Microscope photograph (4× objective) of a membrane that a urine sample was filtered through.
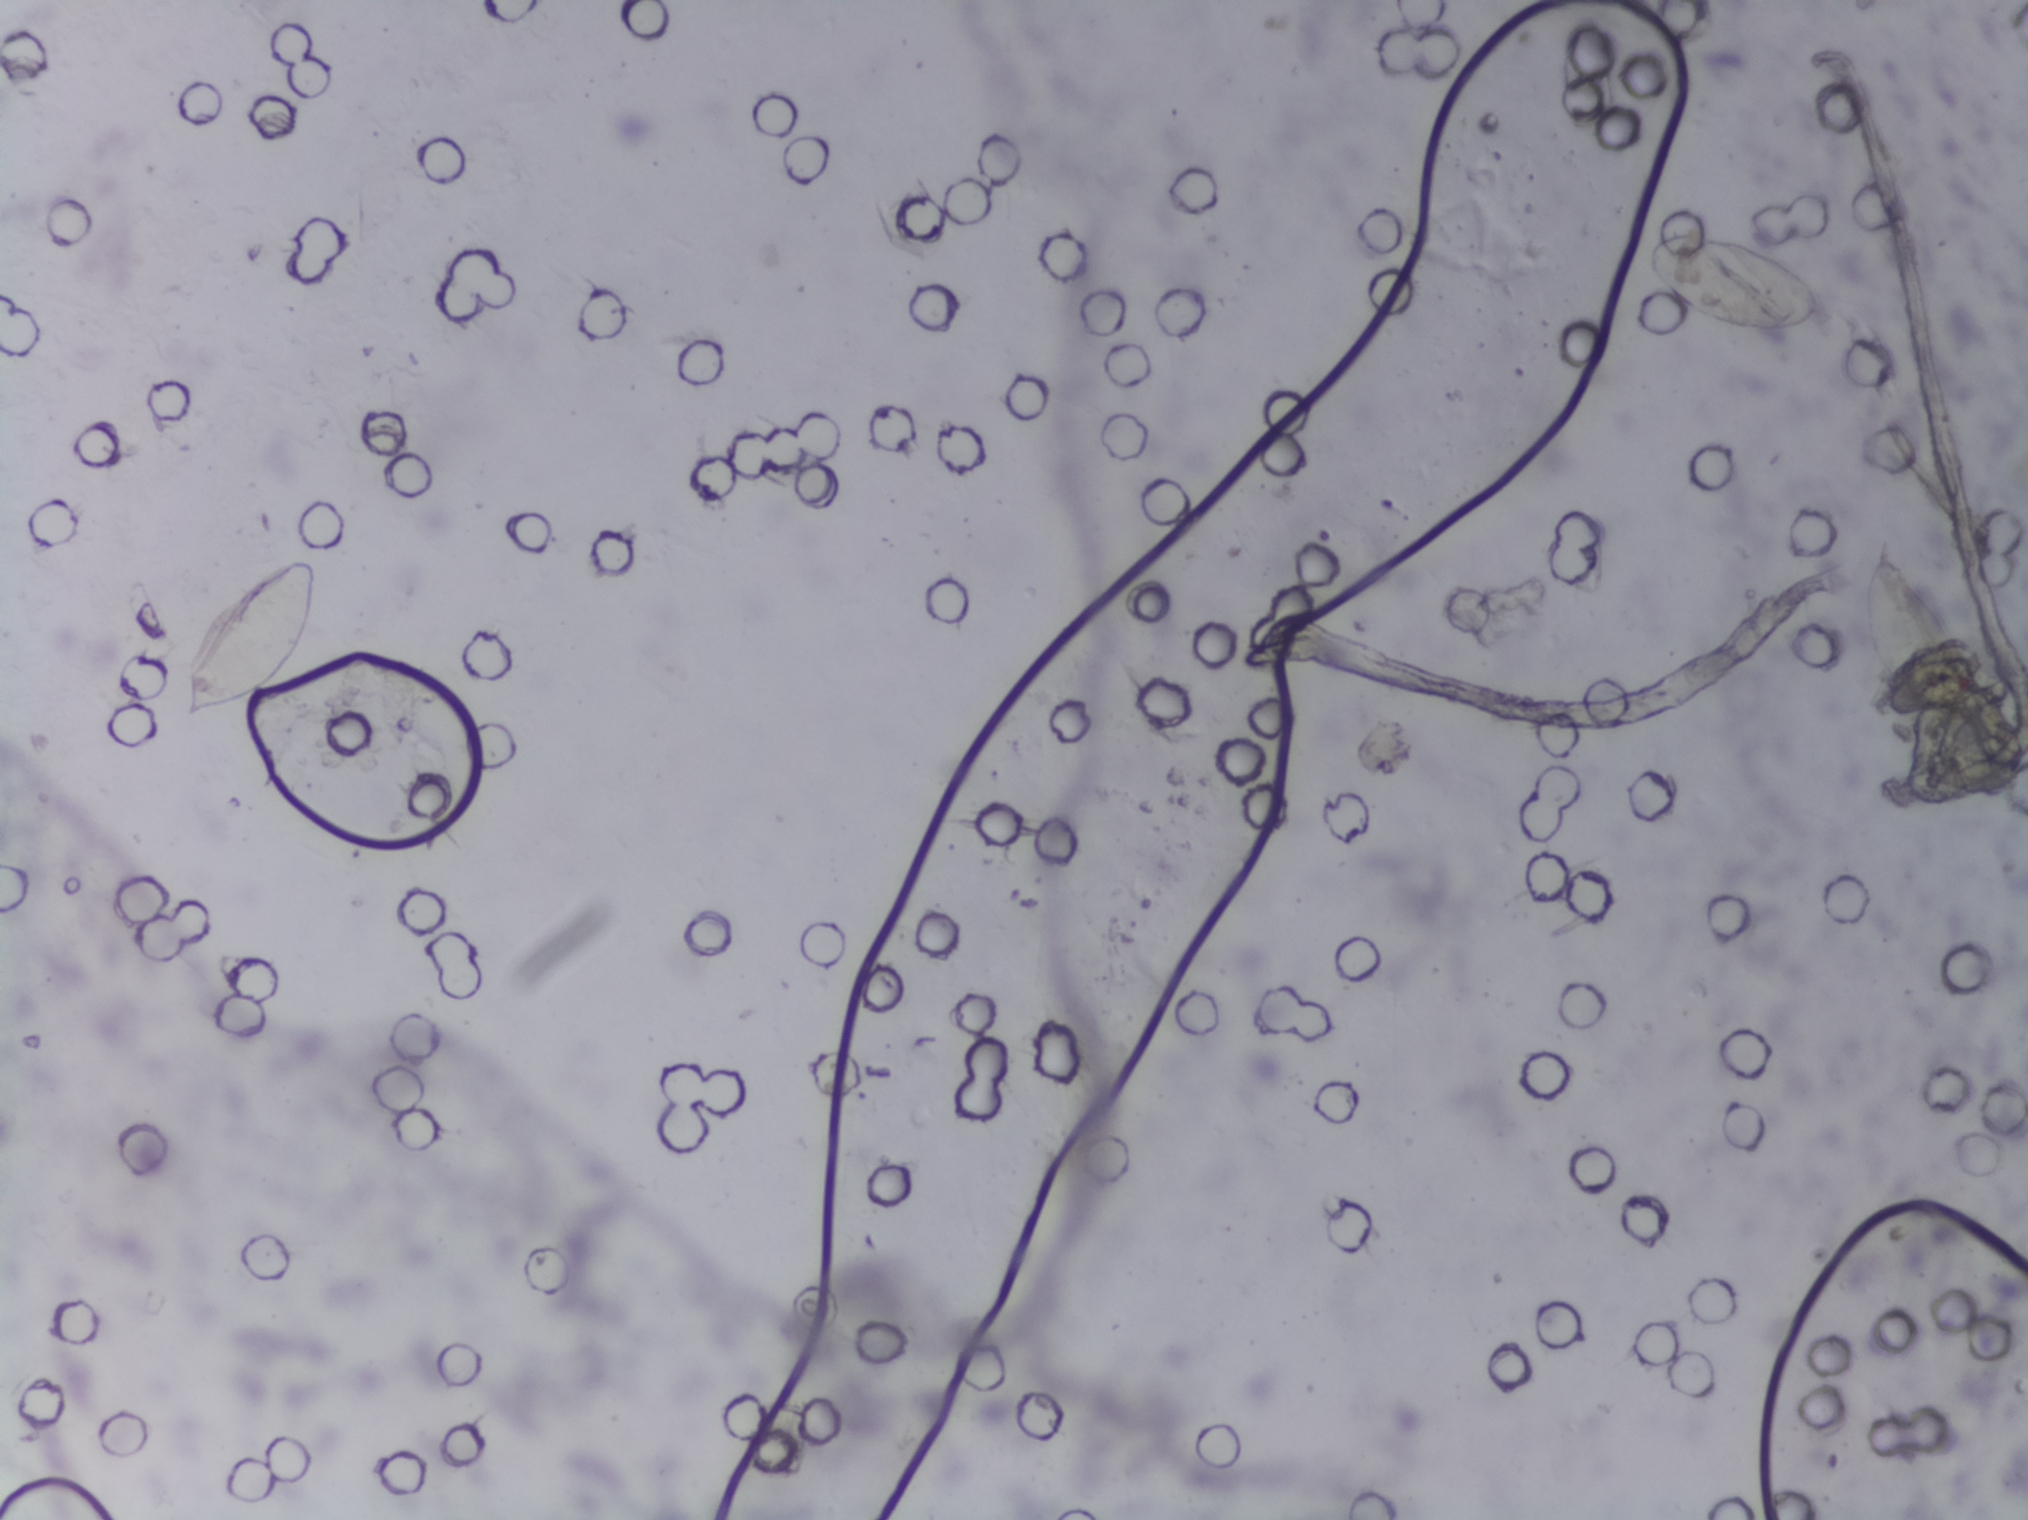
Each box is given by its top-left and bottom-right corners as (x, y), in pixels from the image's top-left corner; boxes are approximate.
Schistosoma eggs are outlined in two areas of this image, listed from left to right: top-left (182, 556), bottom-right (320, 723) and top-left (1646, 223), bottom-right (1825, 336). A single outlined area may contain several eggs.